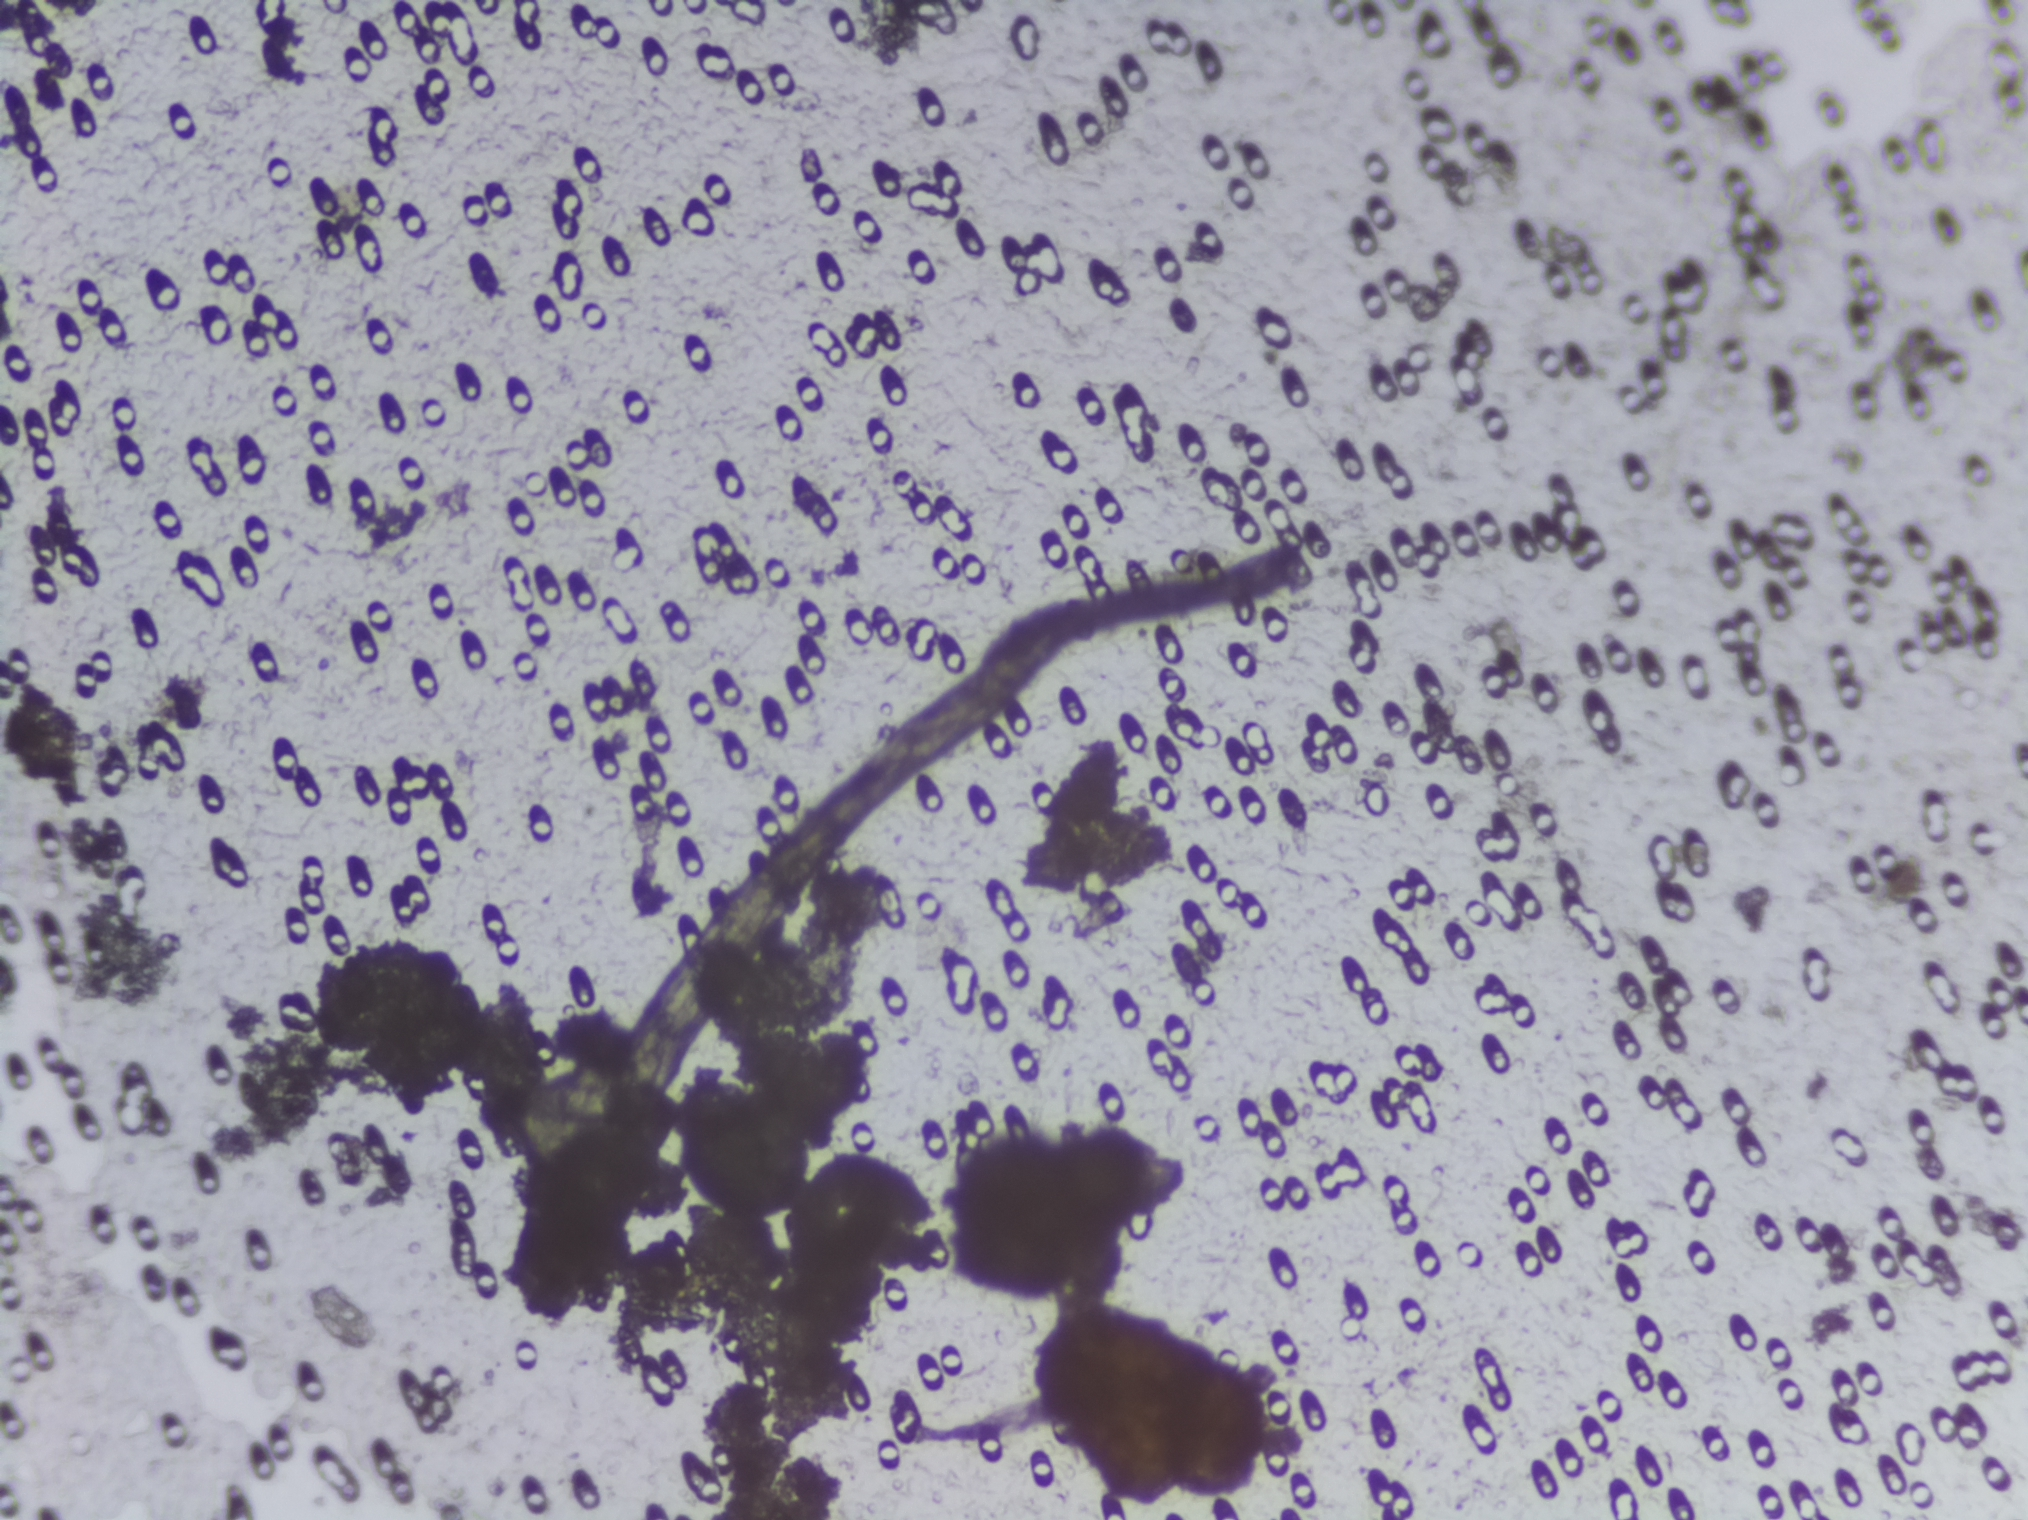
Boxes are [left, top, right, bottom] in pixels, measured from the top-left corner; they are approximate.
No Schistosoma egg is outlined in this image's expert annotation.
Urine filtration membrane under a 4× objective, photographed by an automated digital microscope.